Urine filtration membrane under a 4× objective, photographed by an automated digital microscope.
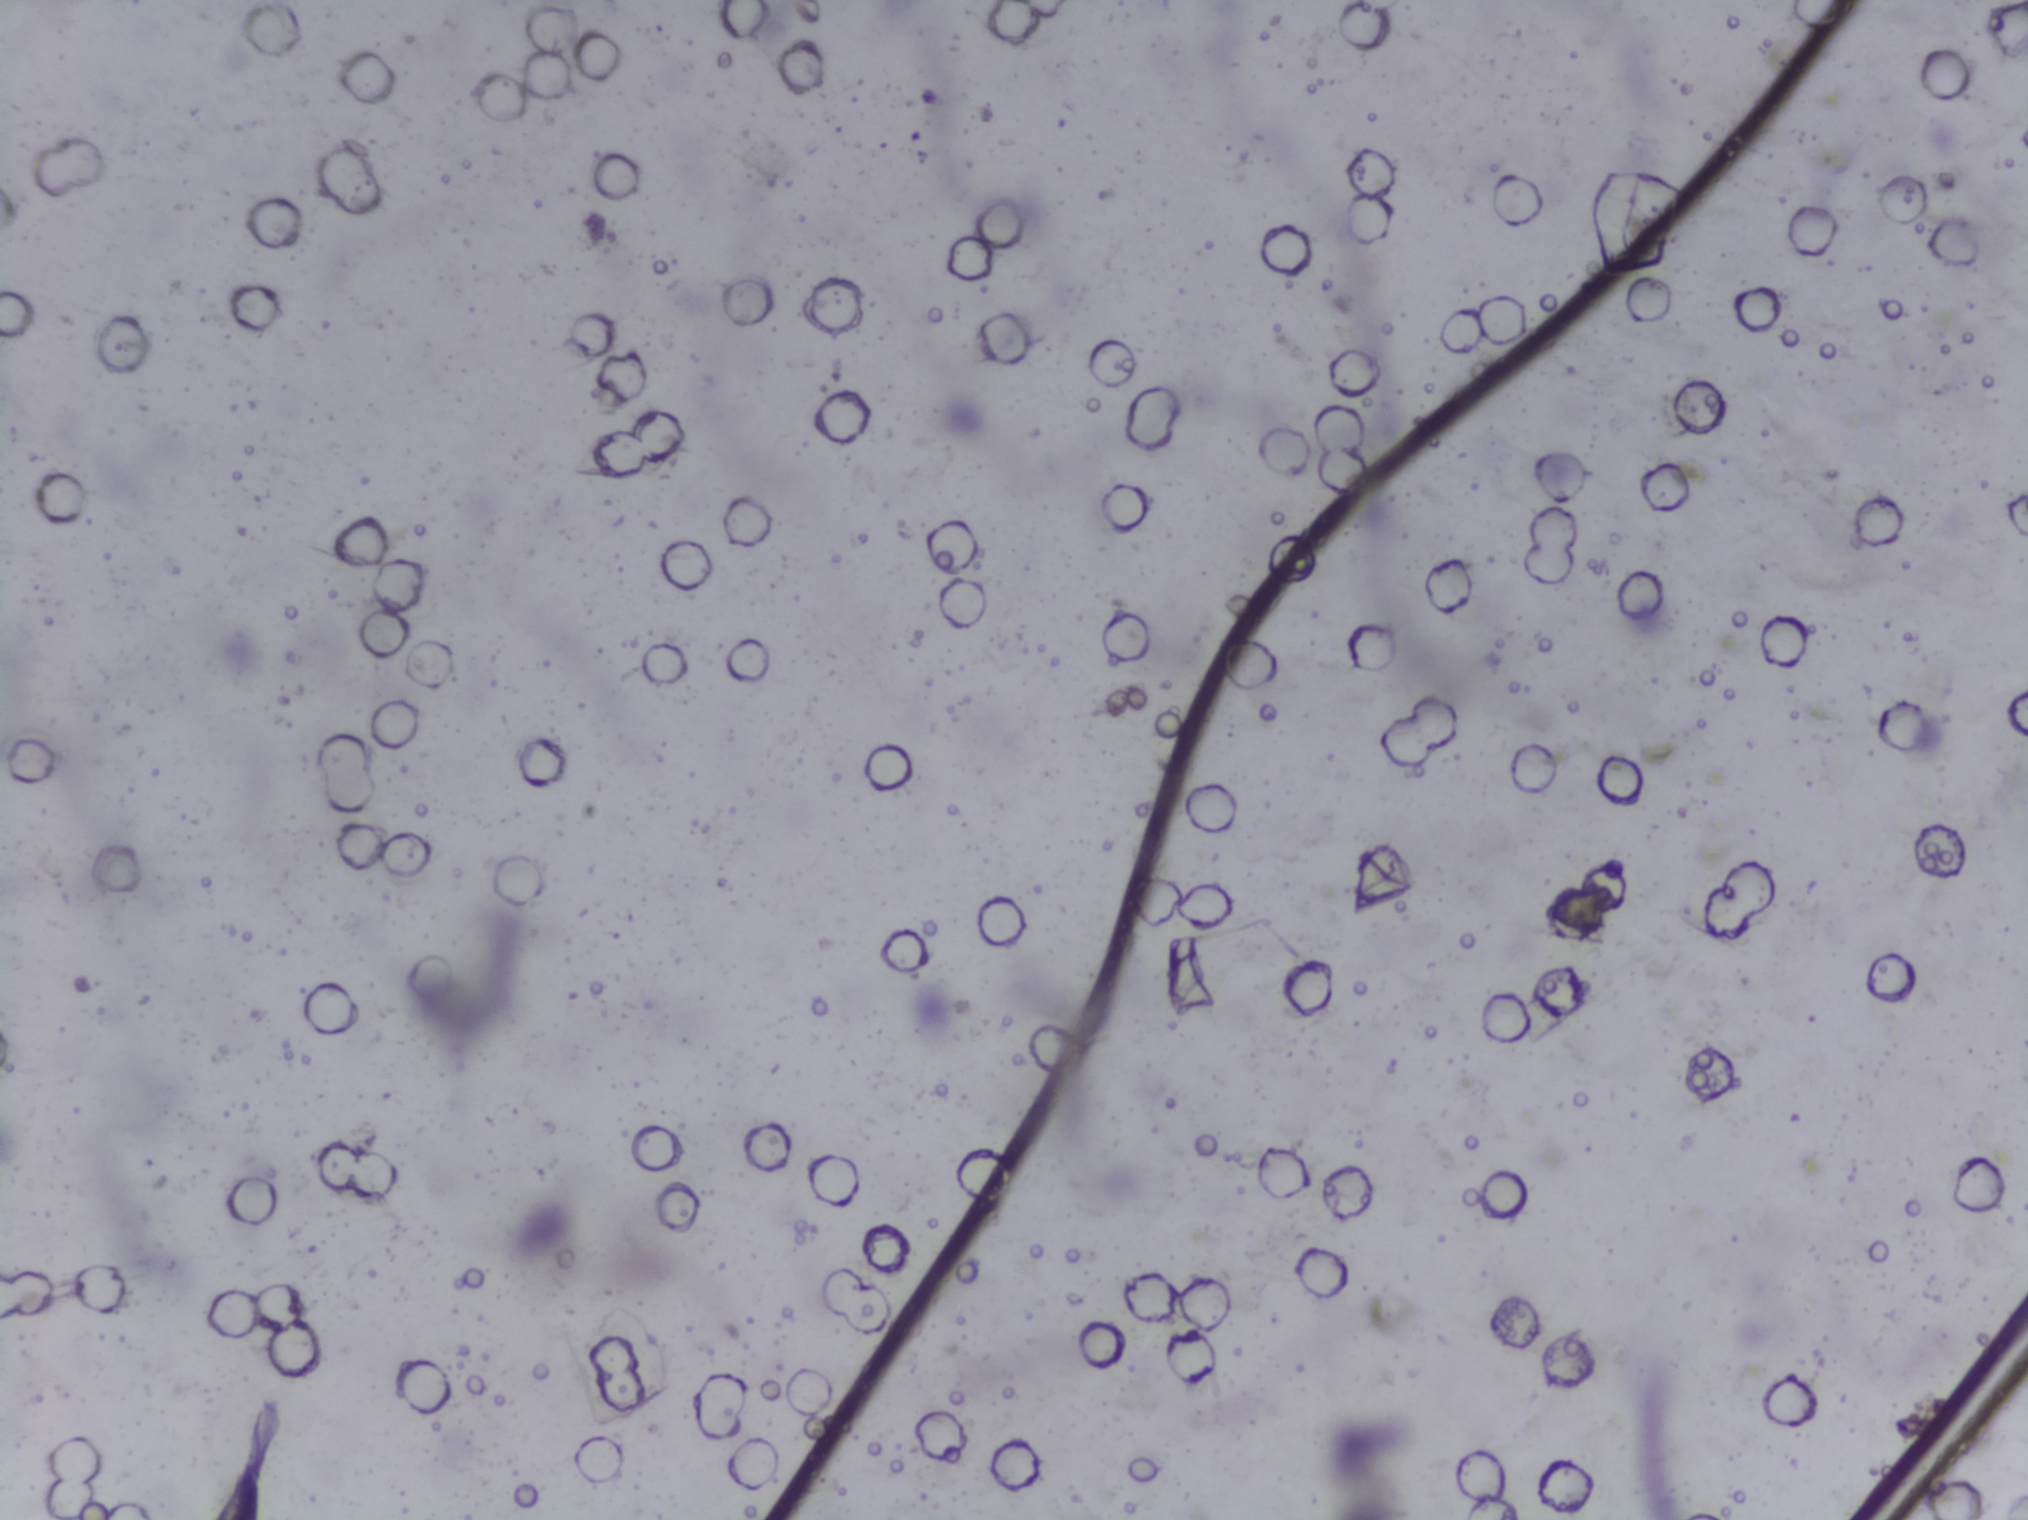
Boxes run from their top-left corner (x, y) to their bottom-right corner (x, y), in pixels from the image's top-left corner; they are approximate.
The expert annotation outlines no Schistosoma egg in this image.